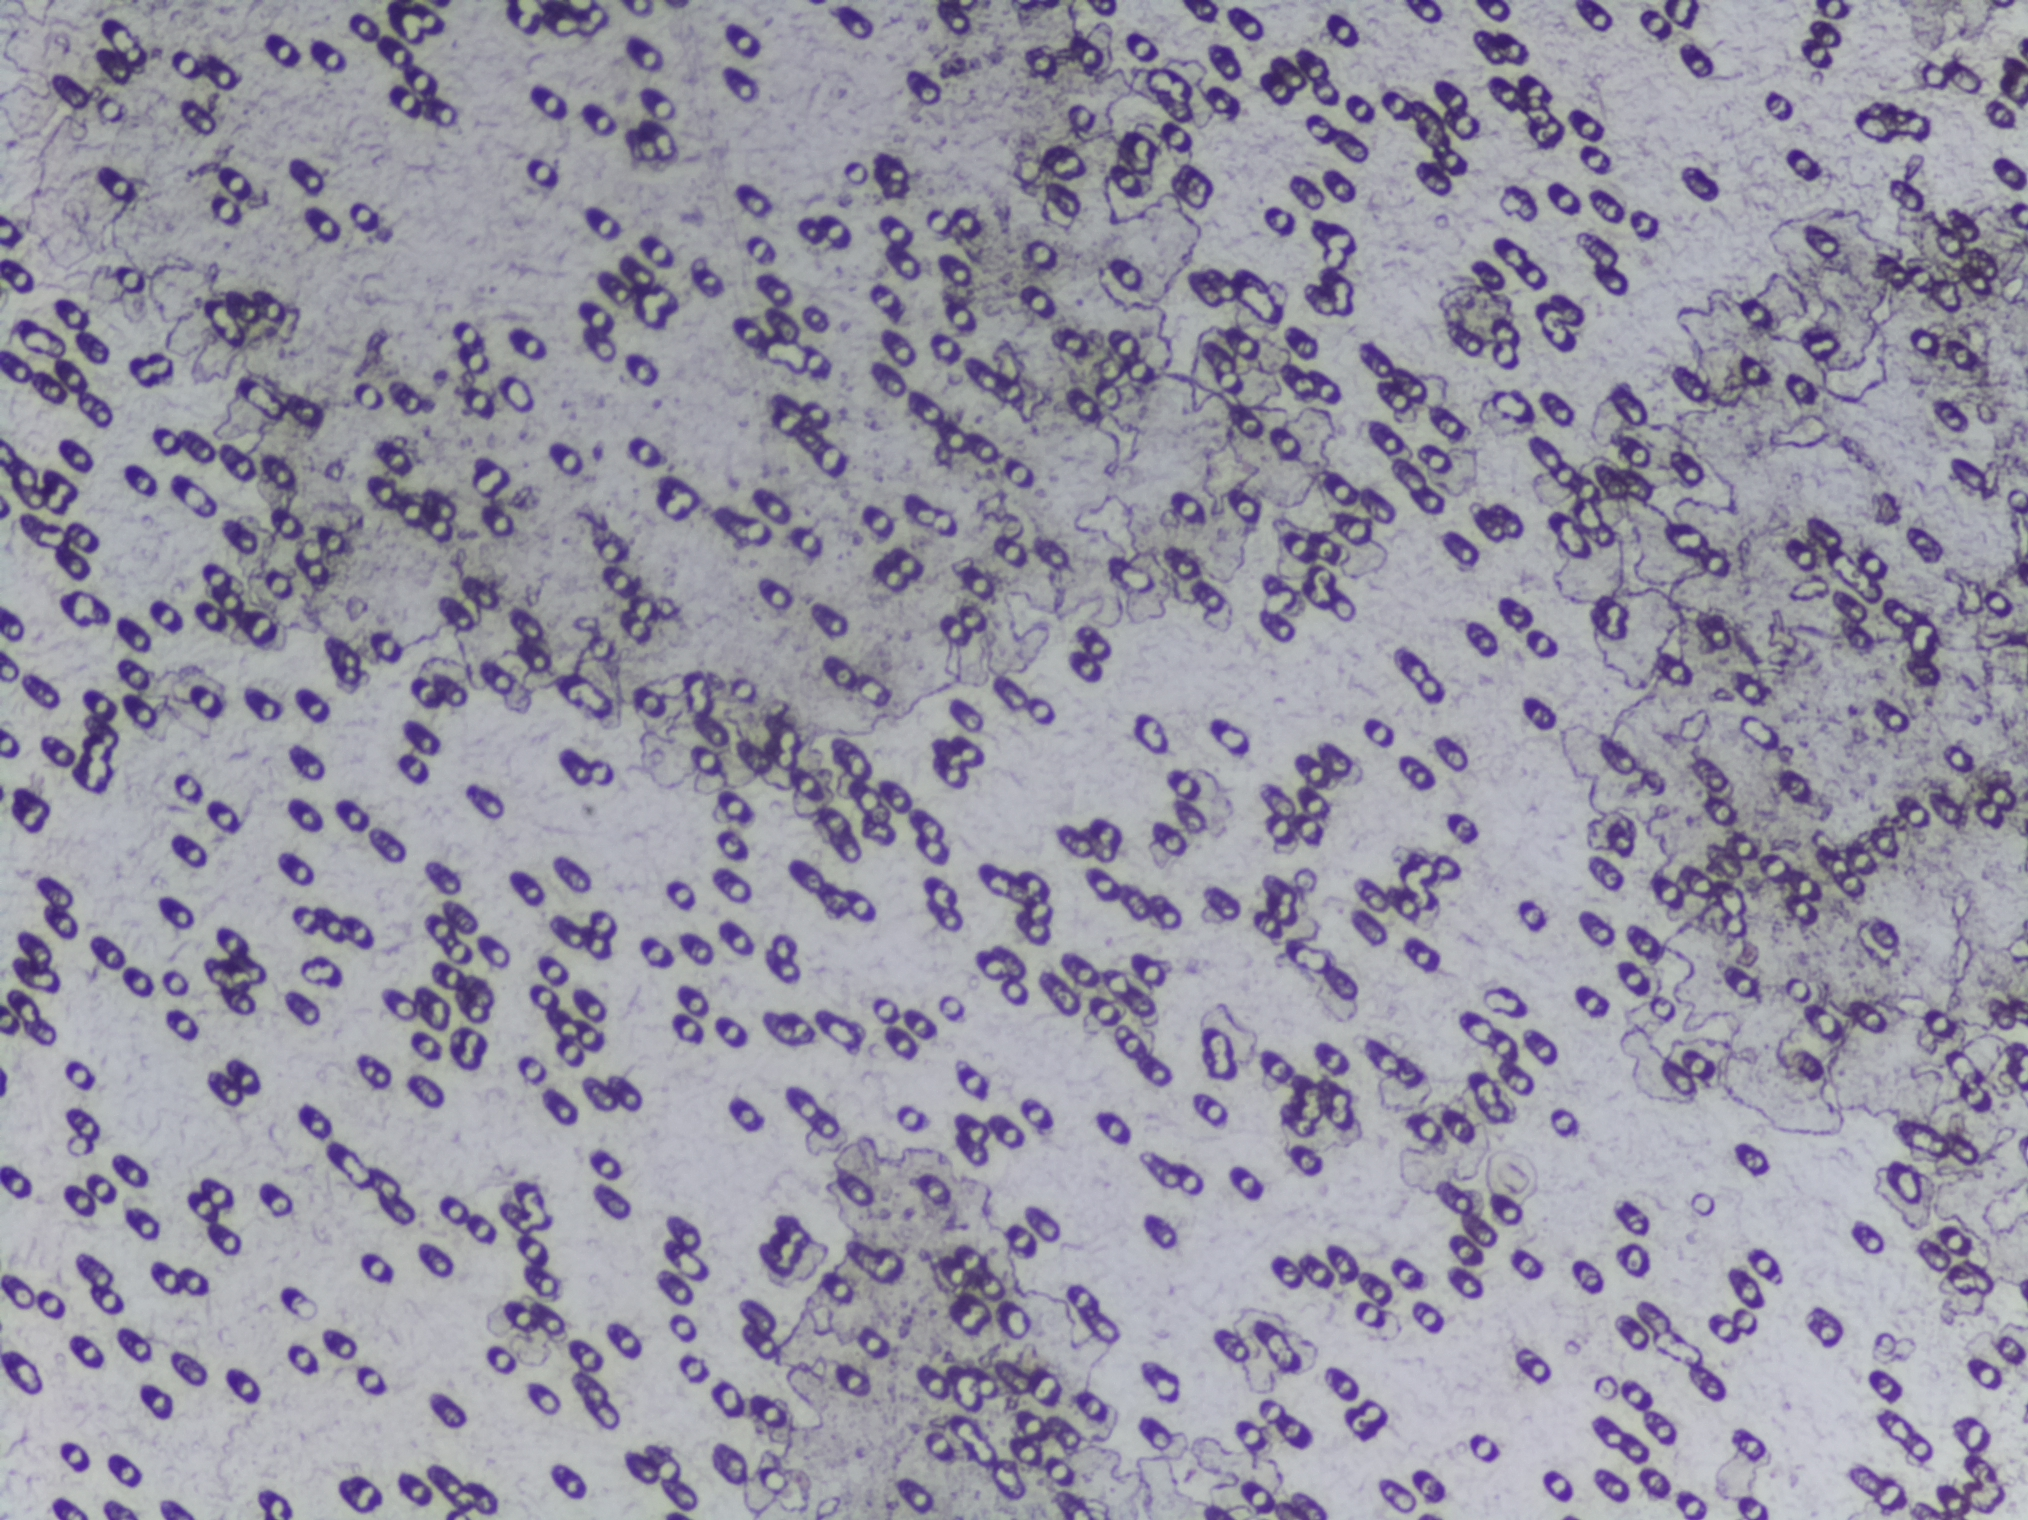
Photograph from an automated digital microscope: urine filter membrane, 4× objective.
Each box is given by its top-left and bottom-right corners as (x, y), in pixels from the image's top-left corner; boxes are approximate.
No Schistosoma egg is outlined in this image's expert annotation.